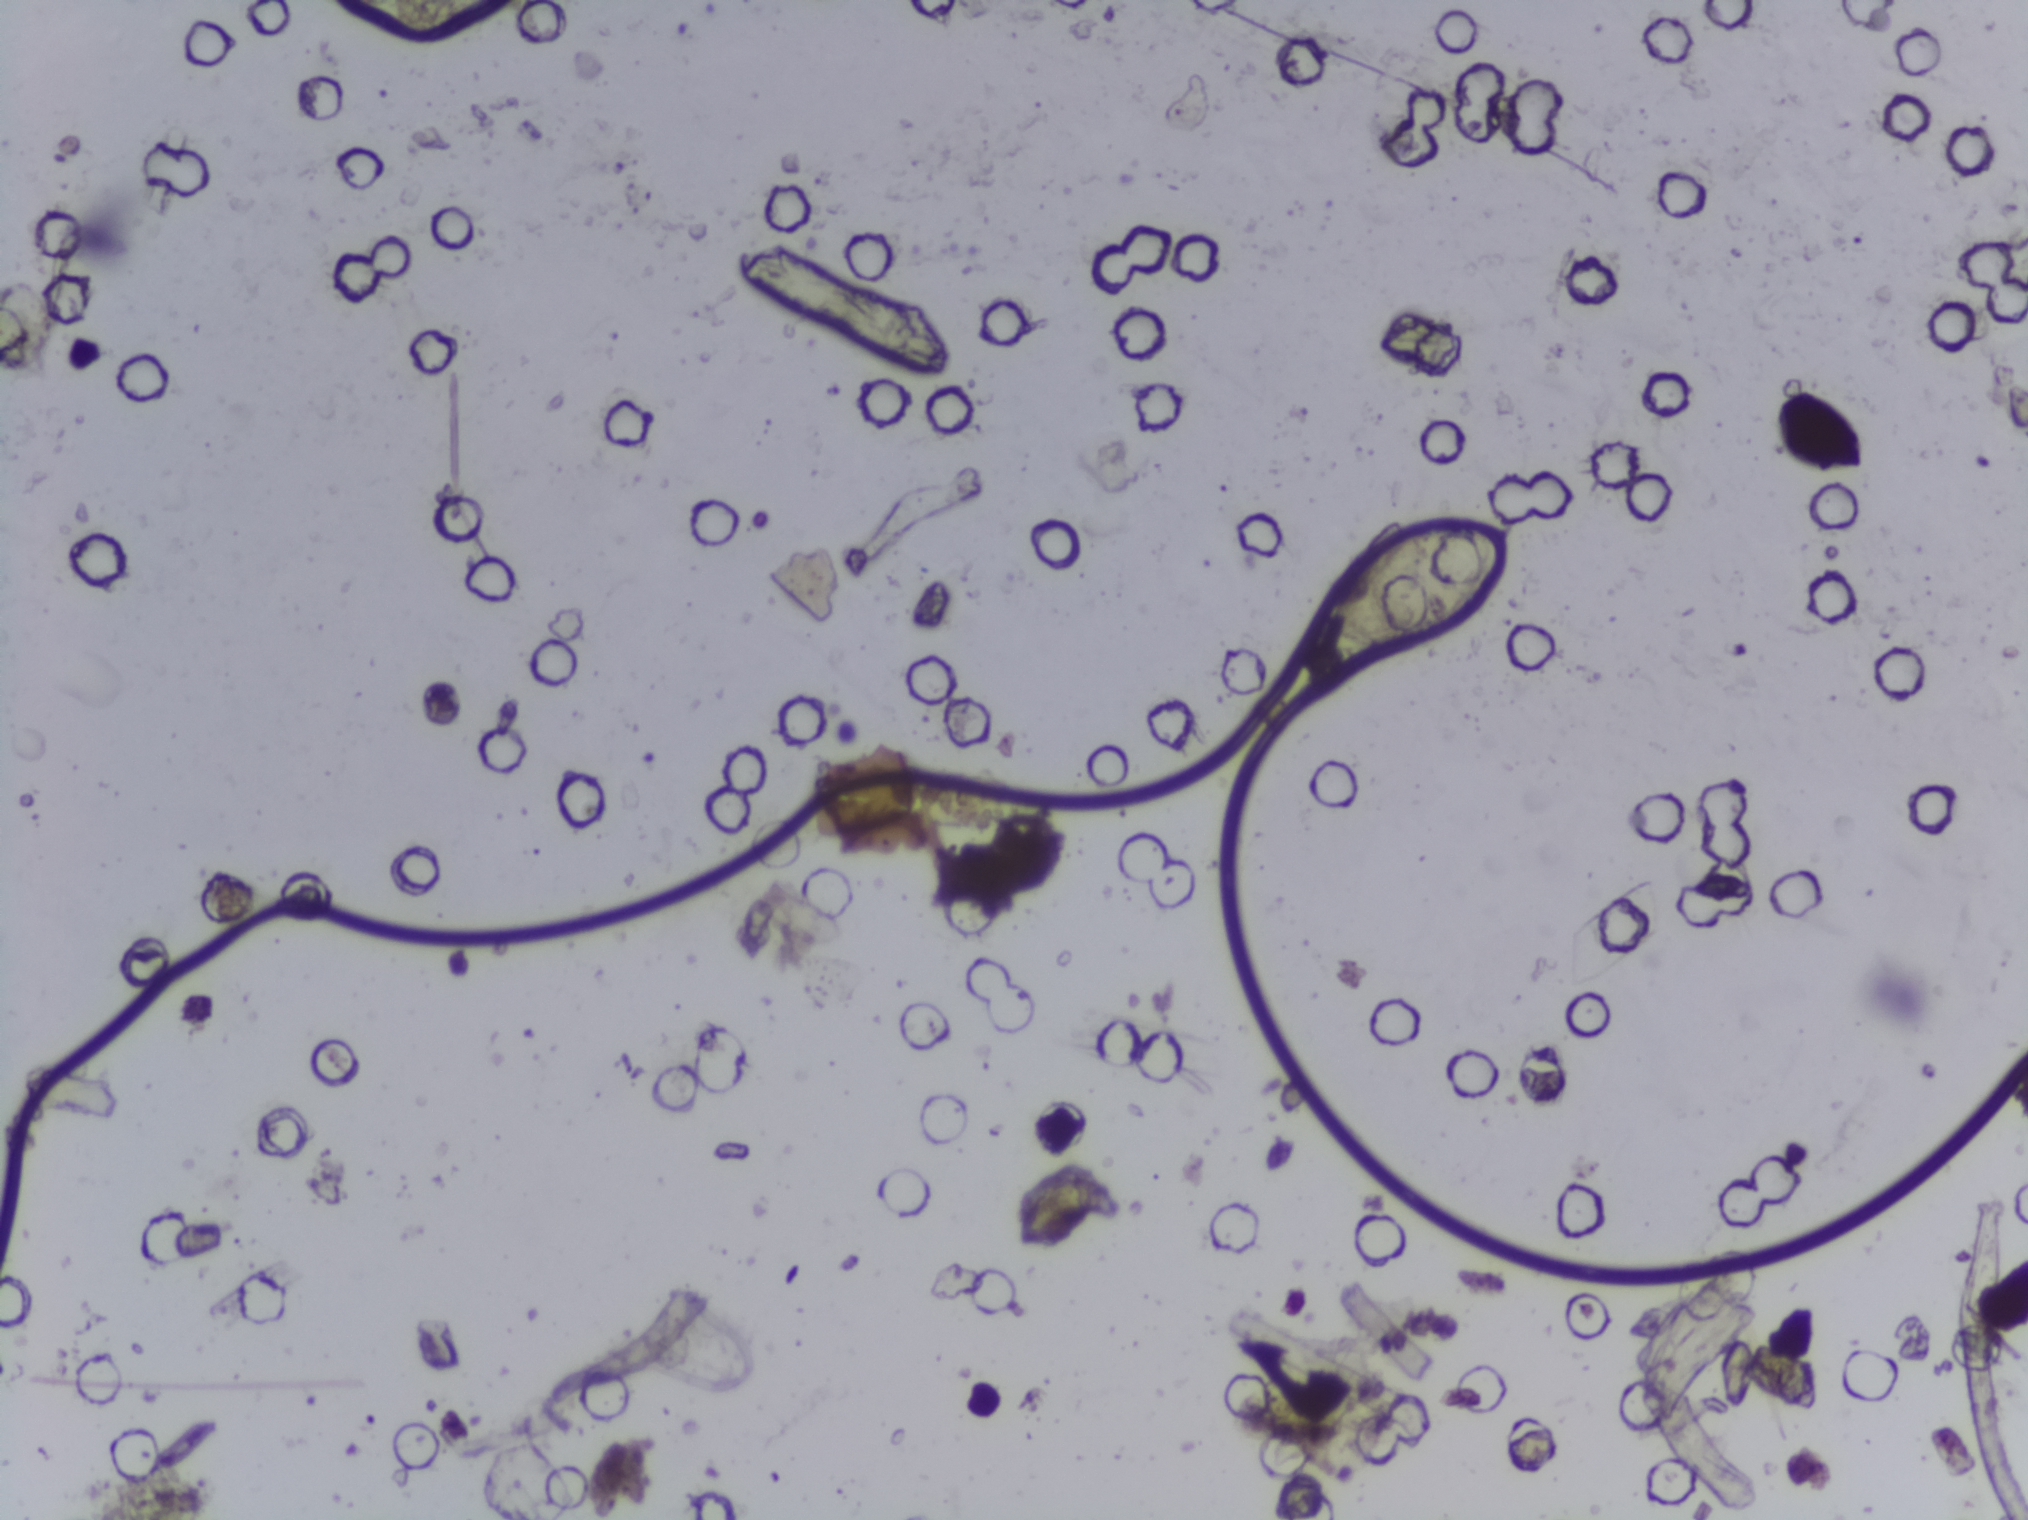
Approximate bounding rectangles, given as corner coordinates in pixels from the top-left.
Outlined Schistosoma egg areas:
1. (x1=1323, y1=518, x2=1513, y2=654)
About 0.6% of the image's pixels are marked (the marked pixels themselves, not the box around them). An outlined area can hold more than one egg.
Photograph from an automated digital microscope: urine filter membrane, 4× objective.